Microscope photograph (4× objective) of a membrane that a urine sample was filtered through. The image covers about 1.5 × 1.1 mm of the membrane.
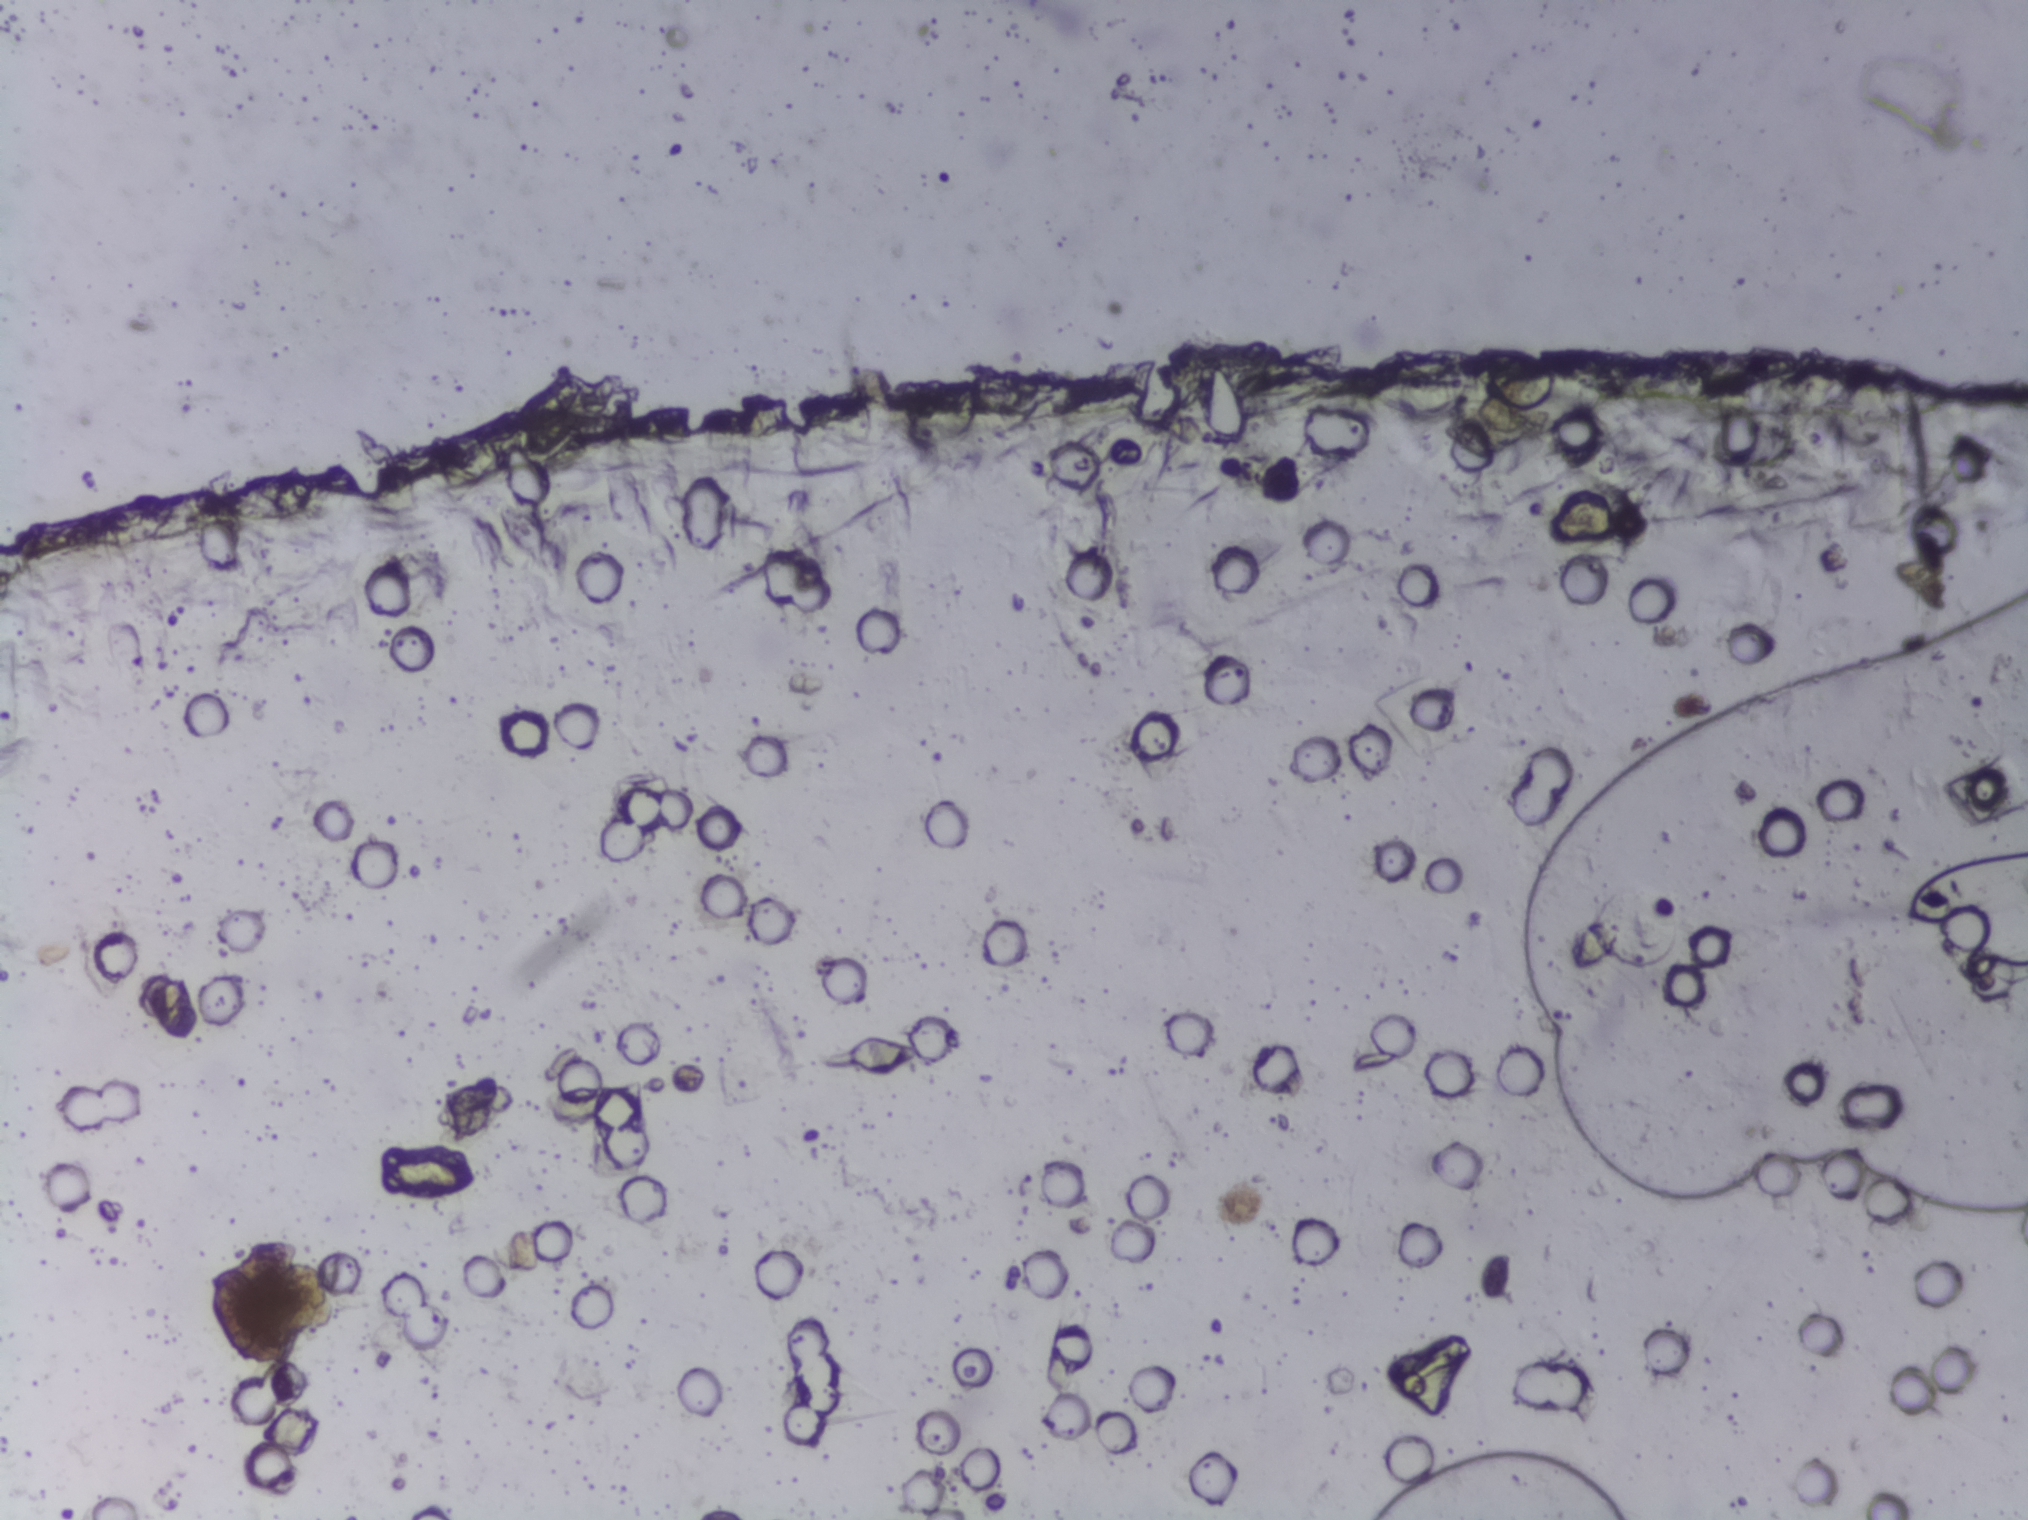
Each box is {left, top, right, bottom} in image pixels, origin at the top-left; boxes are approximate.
Schistosoma eggs: none outlined.